Photograph from an automated digital microscope: urine filter membrane, 4× objective. Field of view: about 1.5 mm wide and 1.1 mm high.
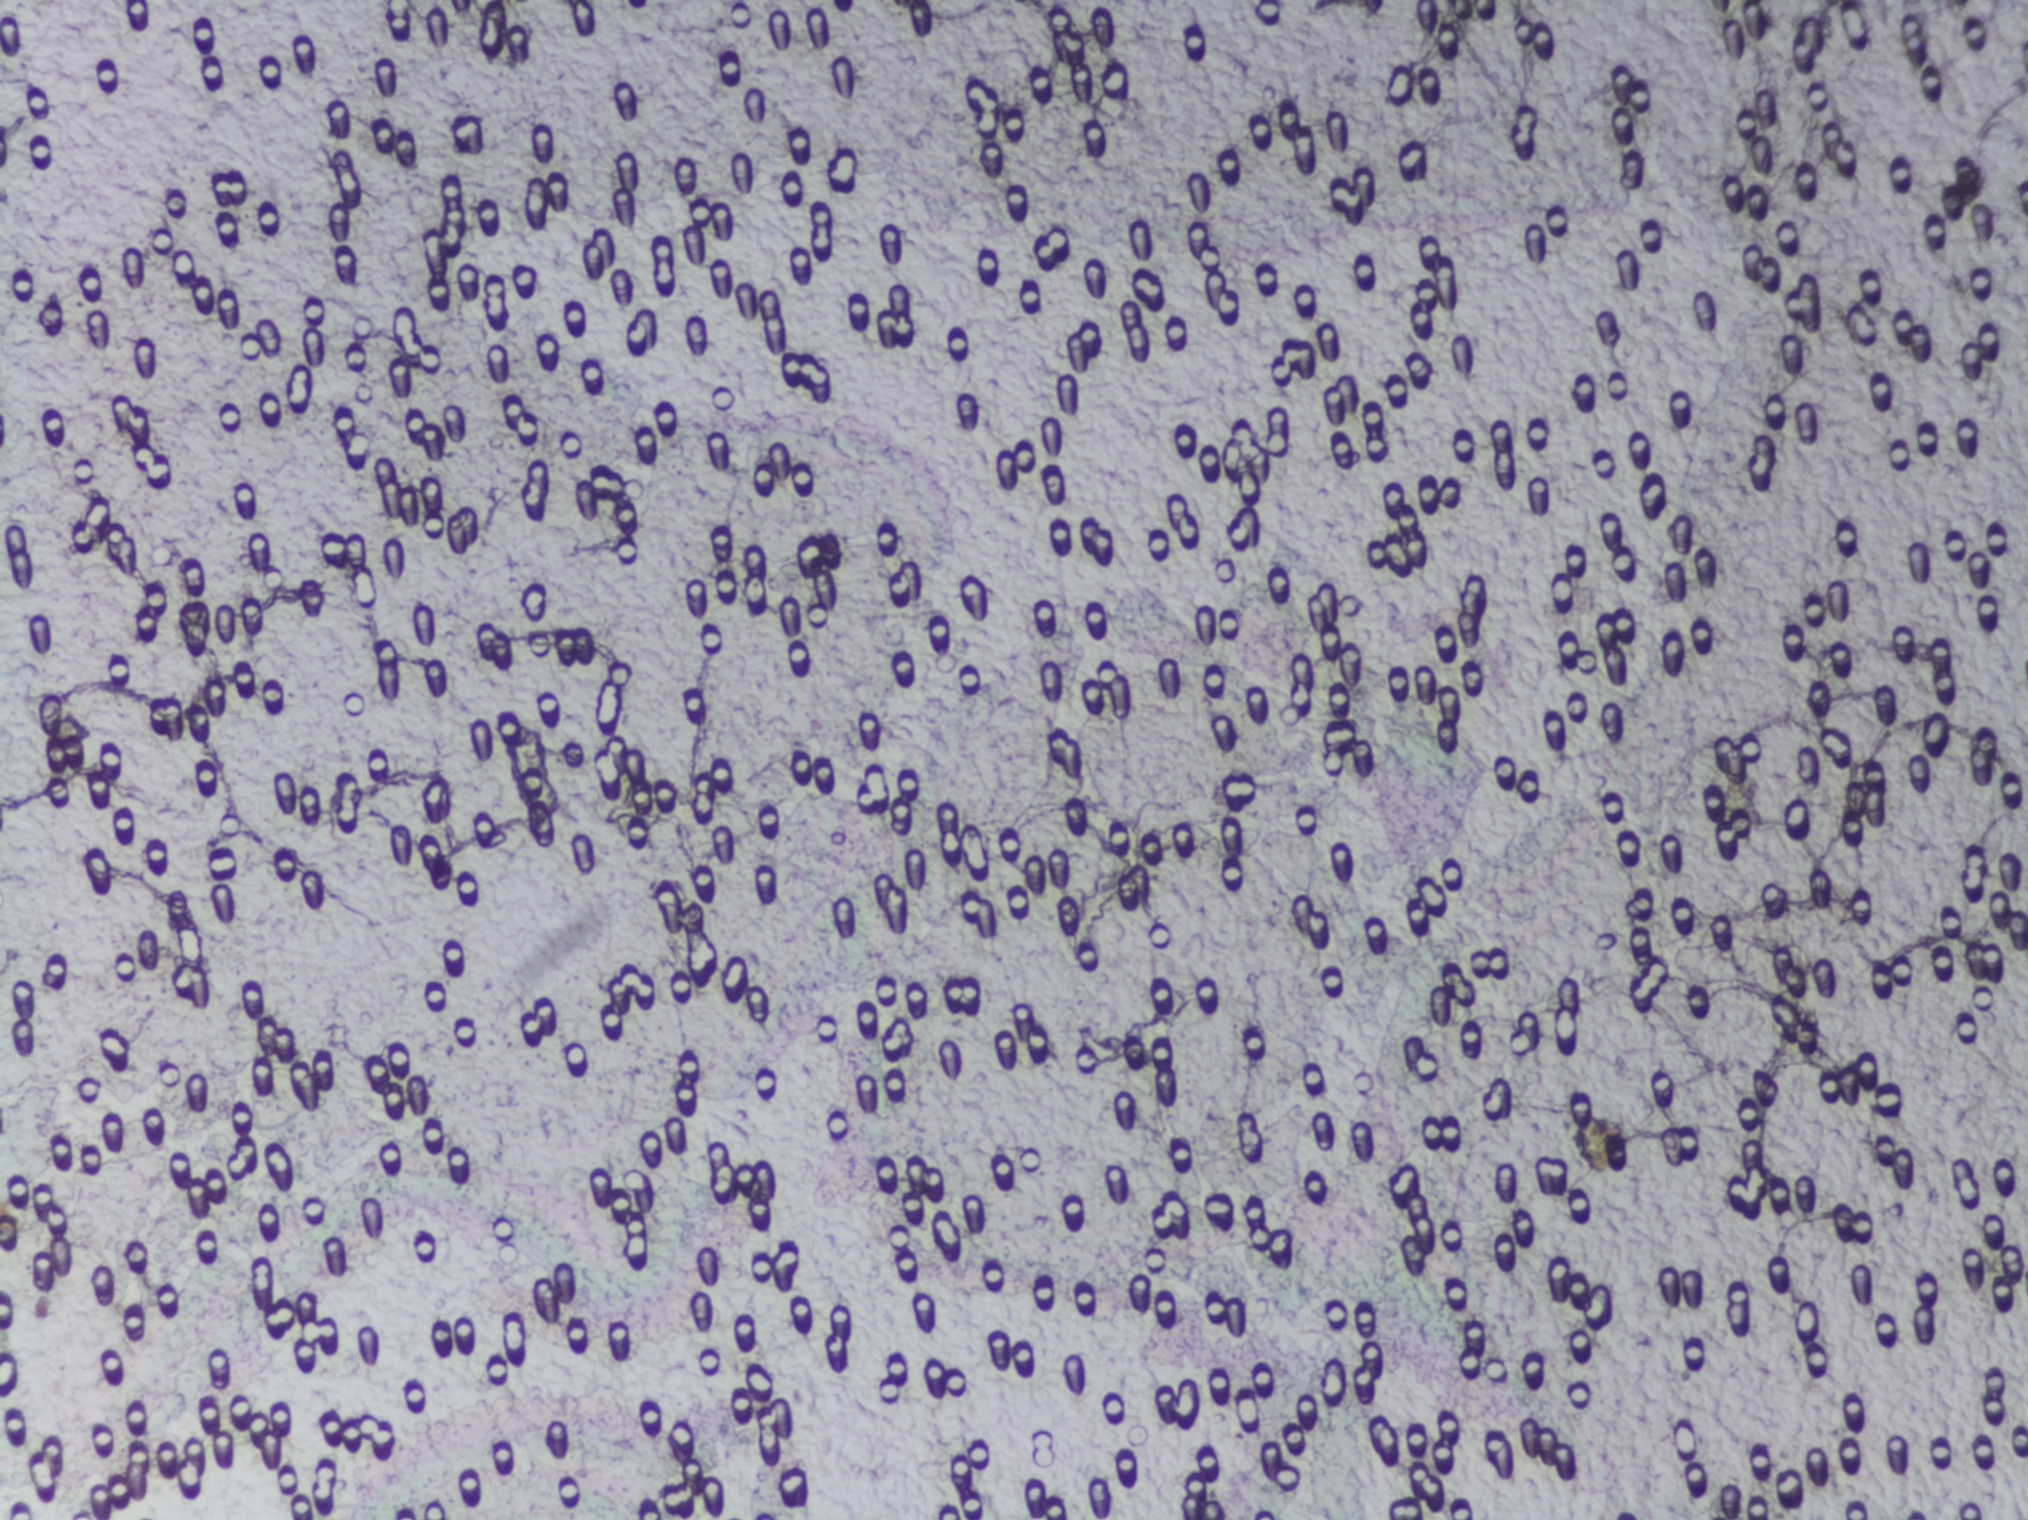
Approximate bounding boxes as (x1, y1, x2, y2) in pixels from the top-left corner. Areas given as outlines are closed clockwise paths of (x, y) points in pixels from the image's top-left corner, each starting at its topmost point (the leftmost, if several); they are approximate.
No Schistosoma egg is outlined in this image's expert annotation.